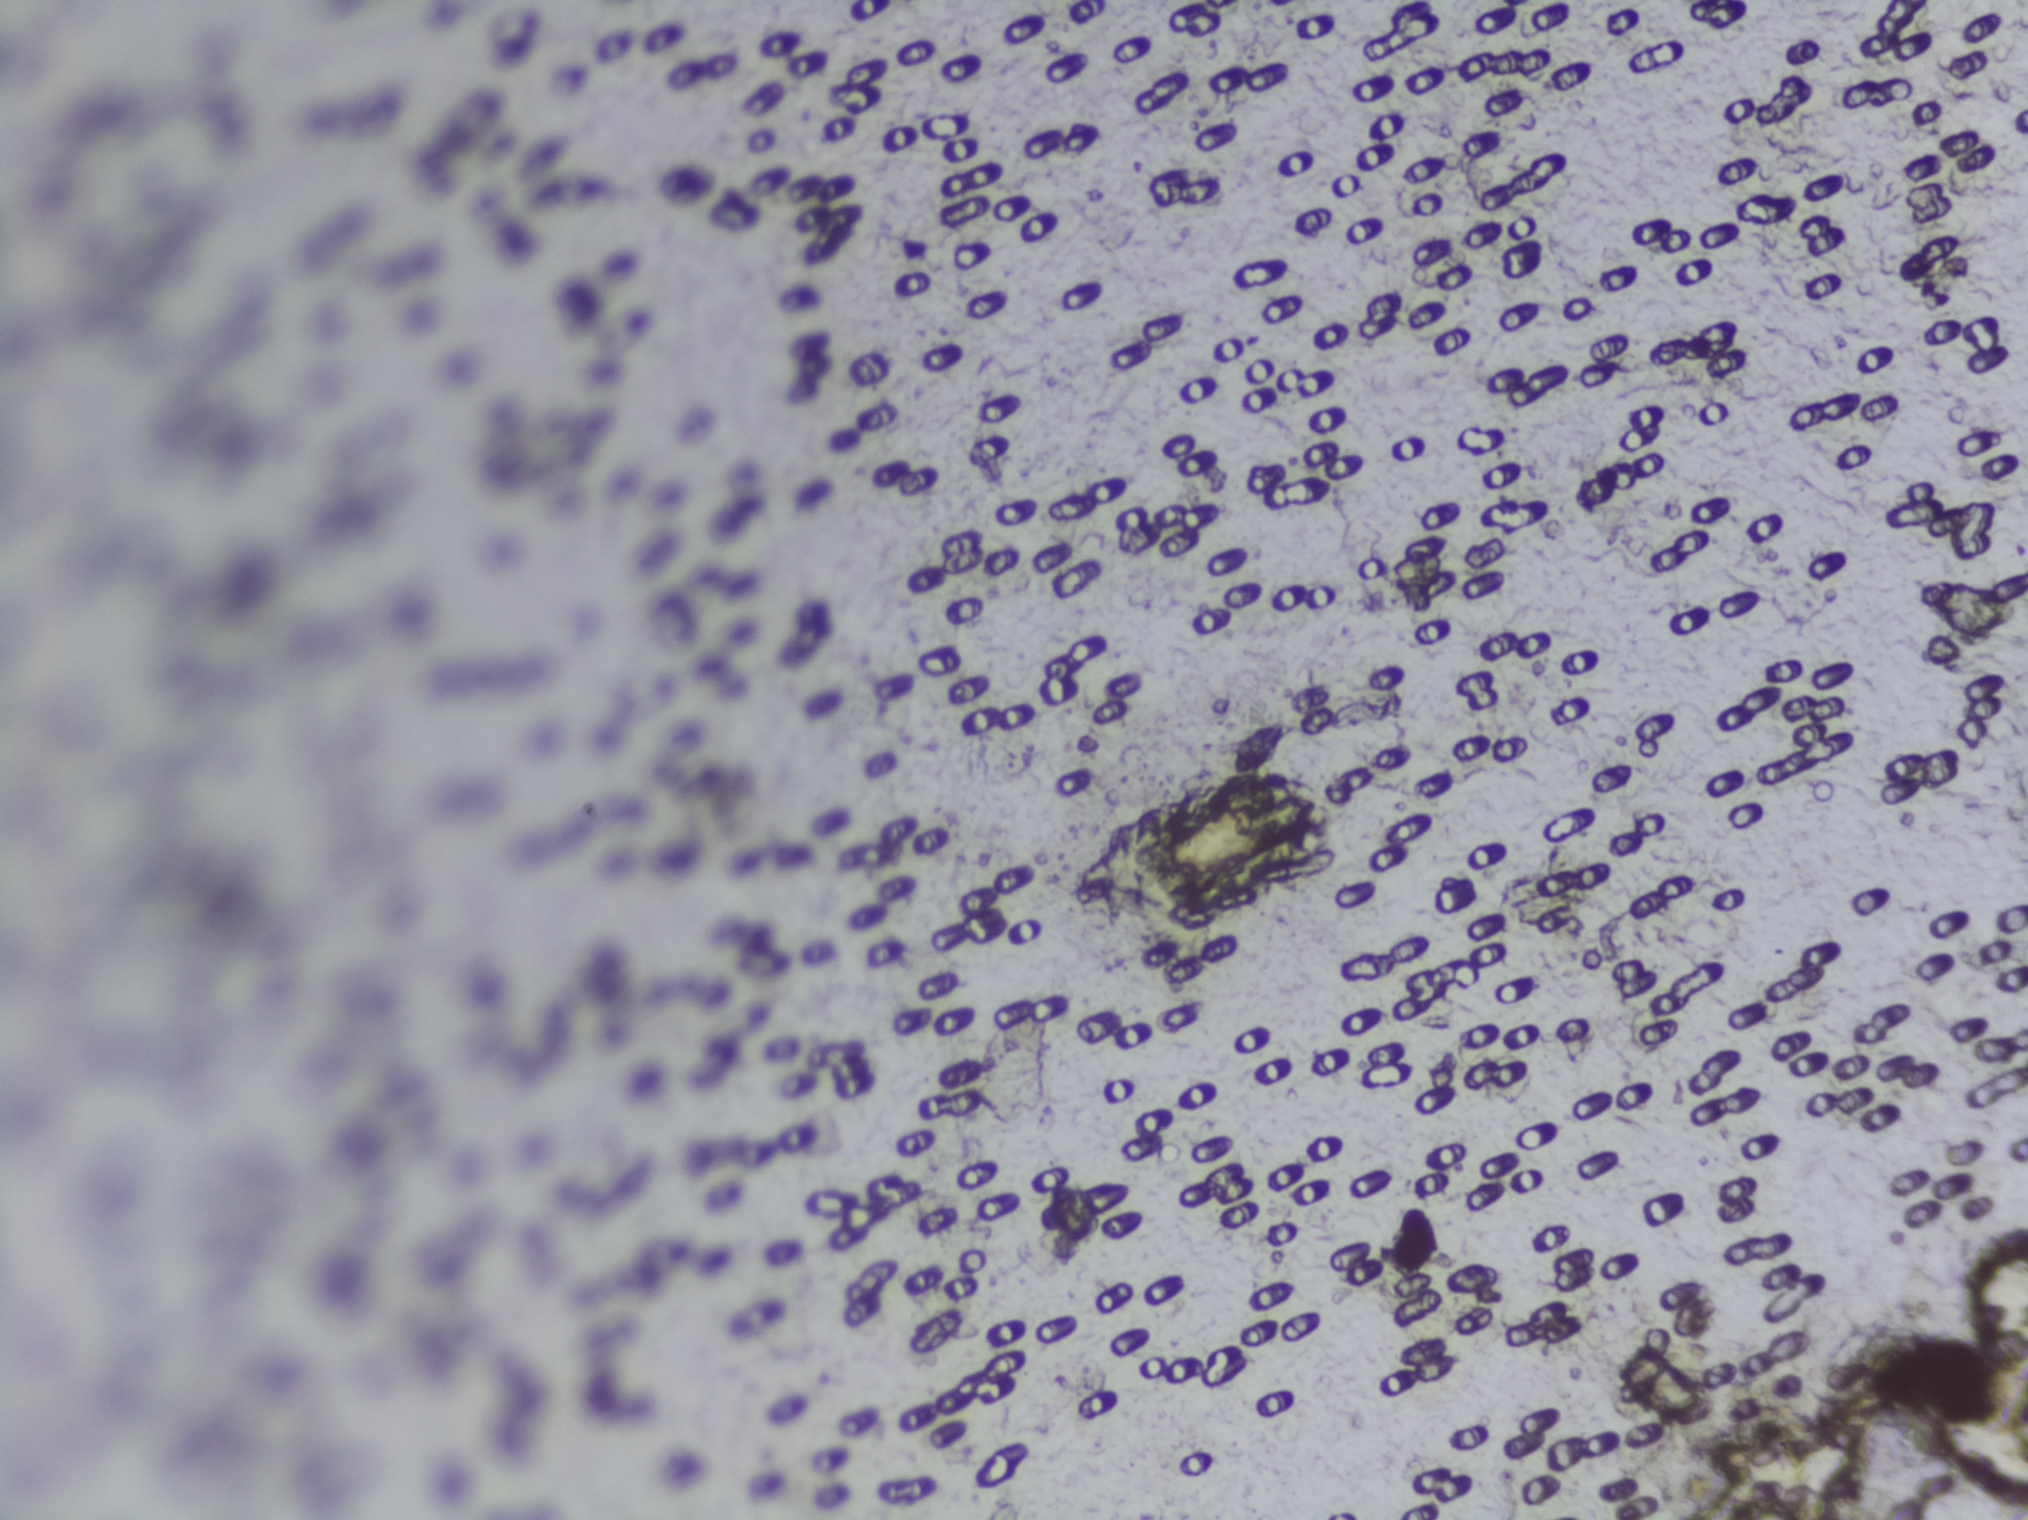
Urine filter membrane photographed through a 4× microscope objective. Field of view: about 1.5 mm wide and 1.1 mm high.
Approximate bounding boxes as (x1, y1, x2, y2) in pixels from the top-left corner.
Findings: one area outlined as Schistosoma eggs. Location: (1130, 767, 1329, 898). About 0.6% of the image's pixels are marked (the marked pixels themselves, not the box around them). Eggs that touch can end up inside the same outlined area.